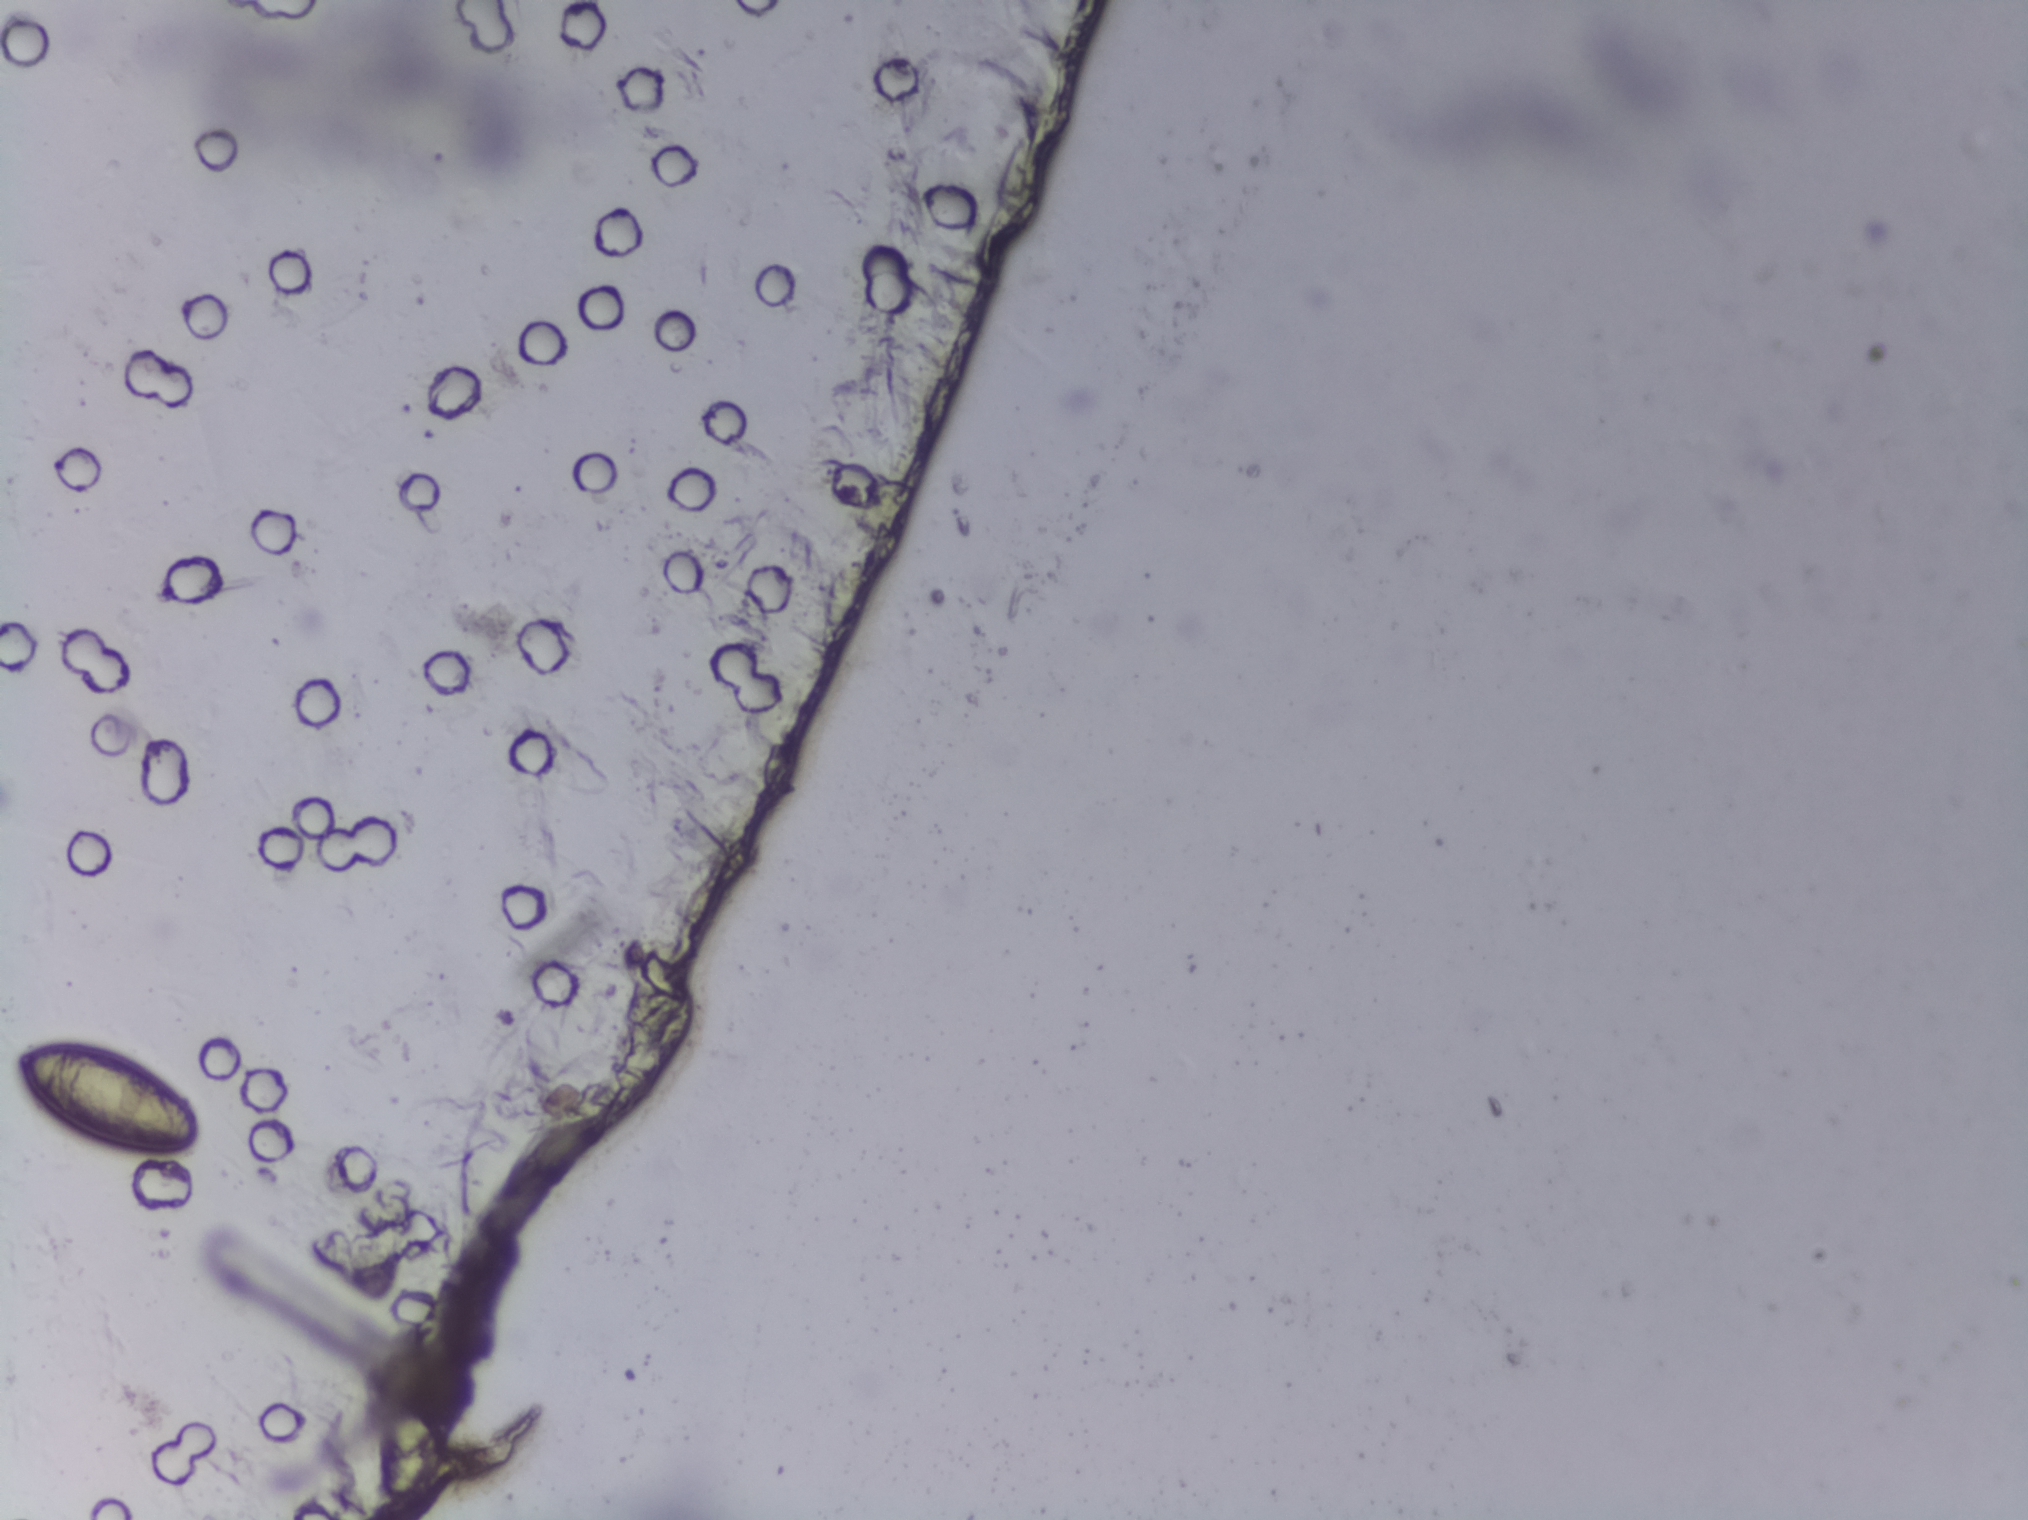
Photograph from an automated digital microscope: urine filter membrane, 4× objective. The image covers about 1.5 × 1.1 mm of the membrane.
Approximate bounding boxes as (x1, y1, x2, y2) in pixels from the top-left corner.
Findings: one area outlined as Schistosoma eggs. Location: (7, 1033, 208, 1156). A single outlined area may contain several eggs. Any one outlined egg may, rarely, be S. mansoni rather than S. haematobium.